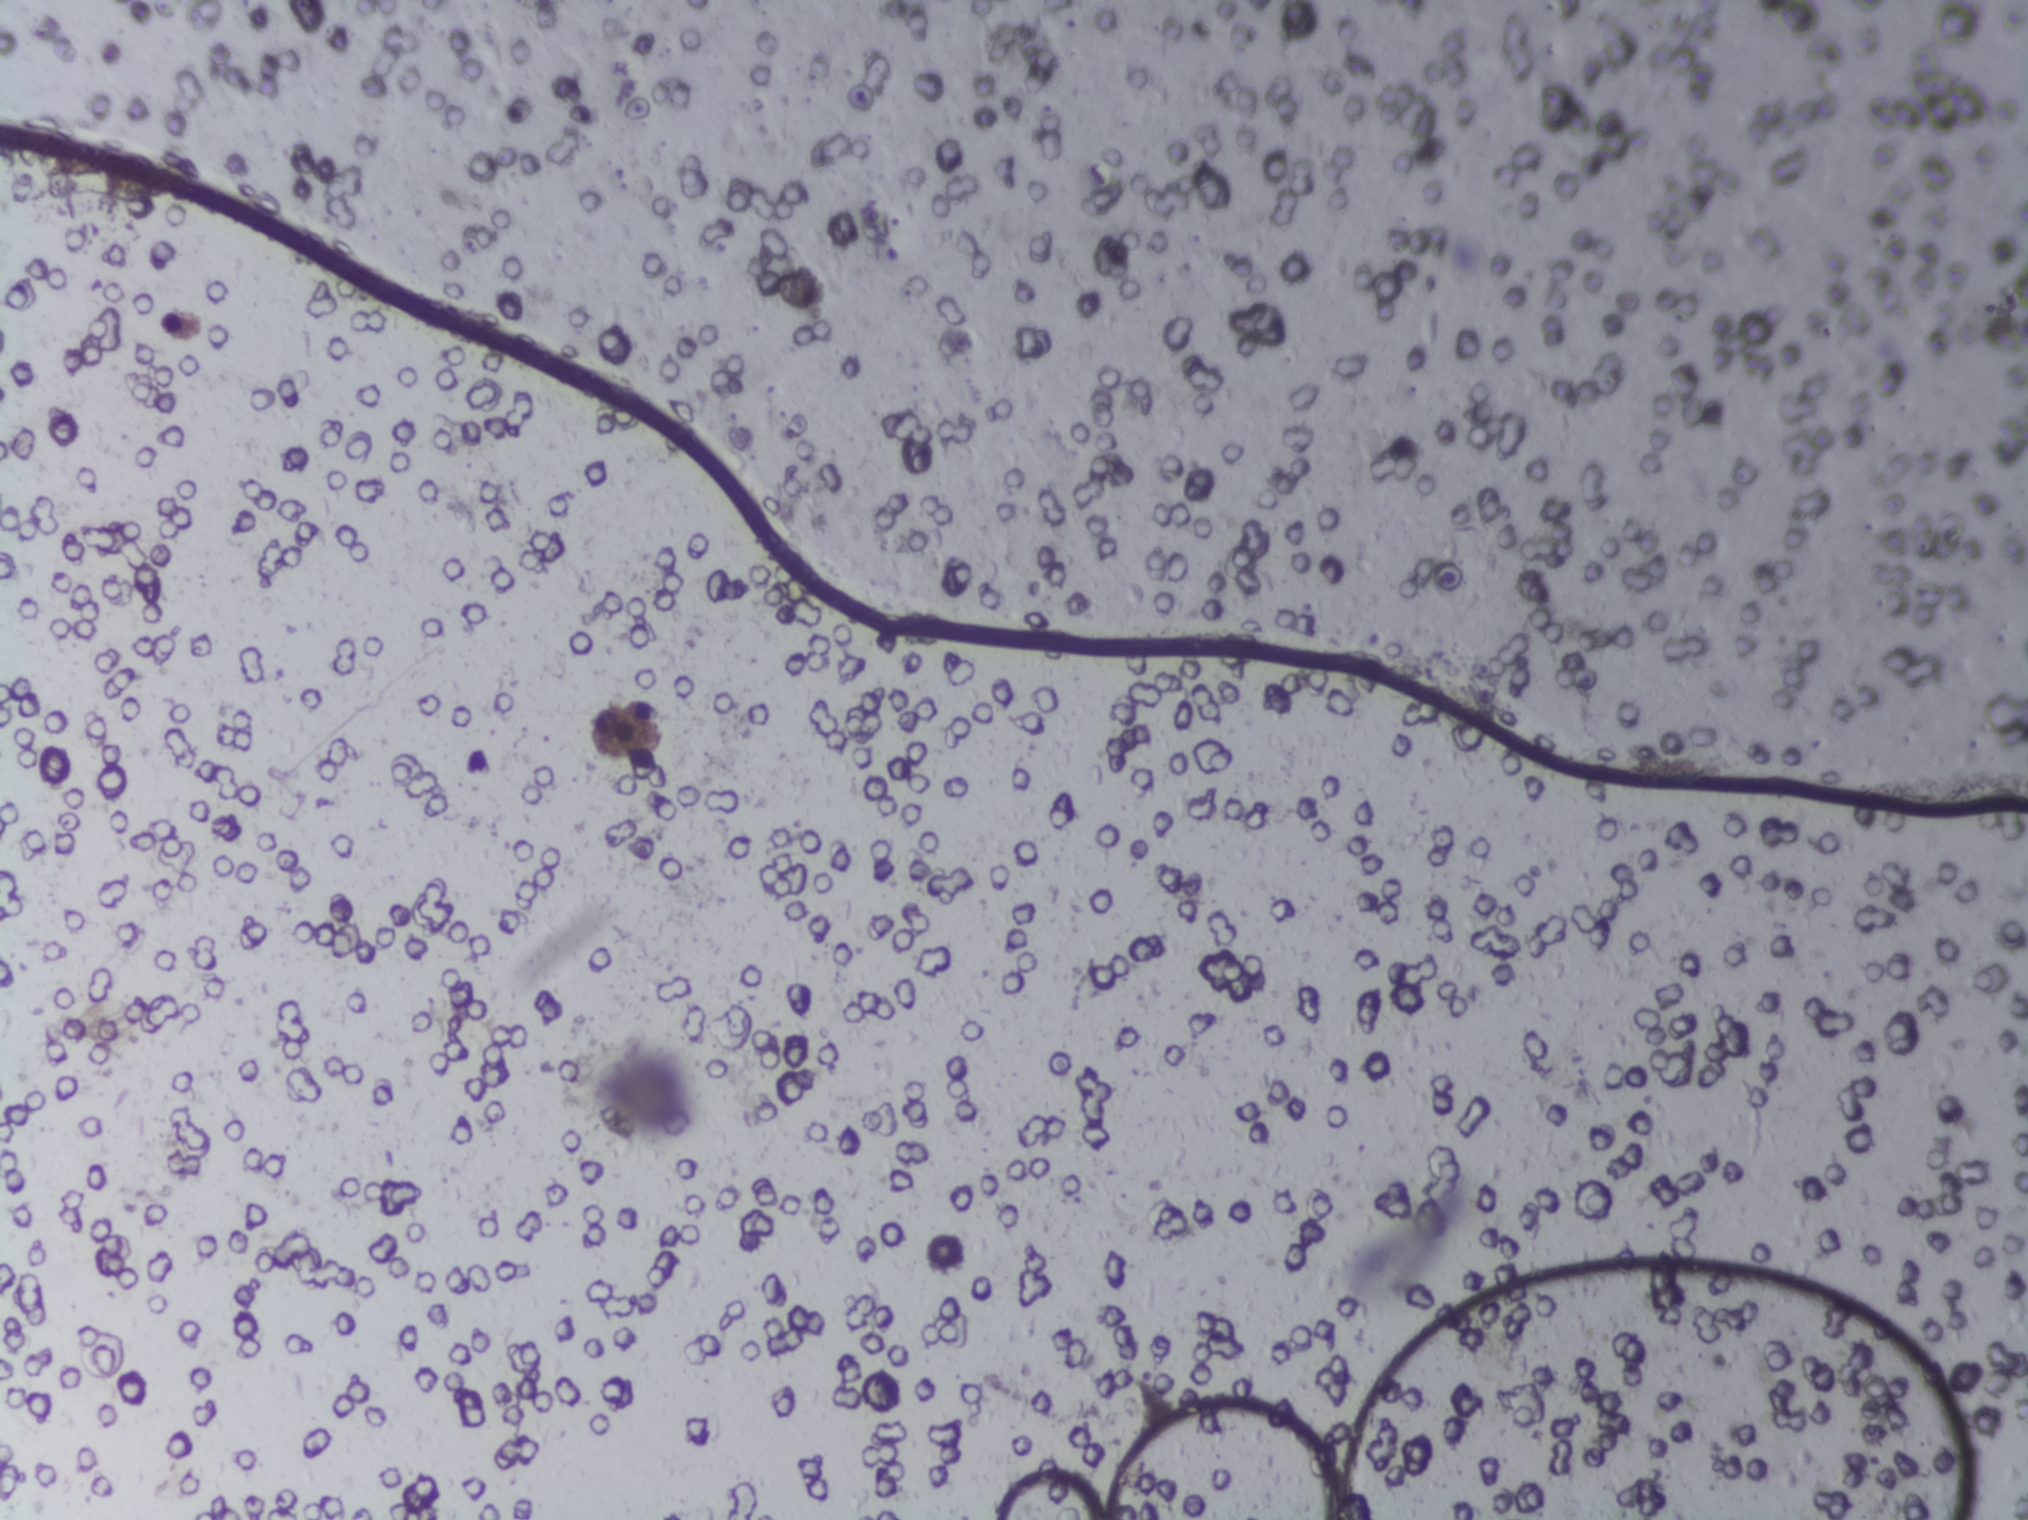
Urine filter membrane photographed through a 4× microscope objective.
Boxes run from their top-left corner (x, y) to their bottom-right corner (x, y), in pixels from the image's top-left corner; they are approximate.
The expert annotation outlines no Schistosoma egg in this image.